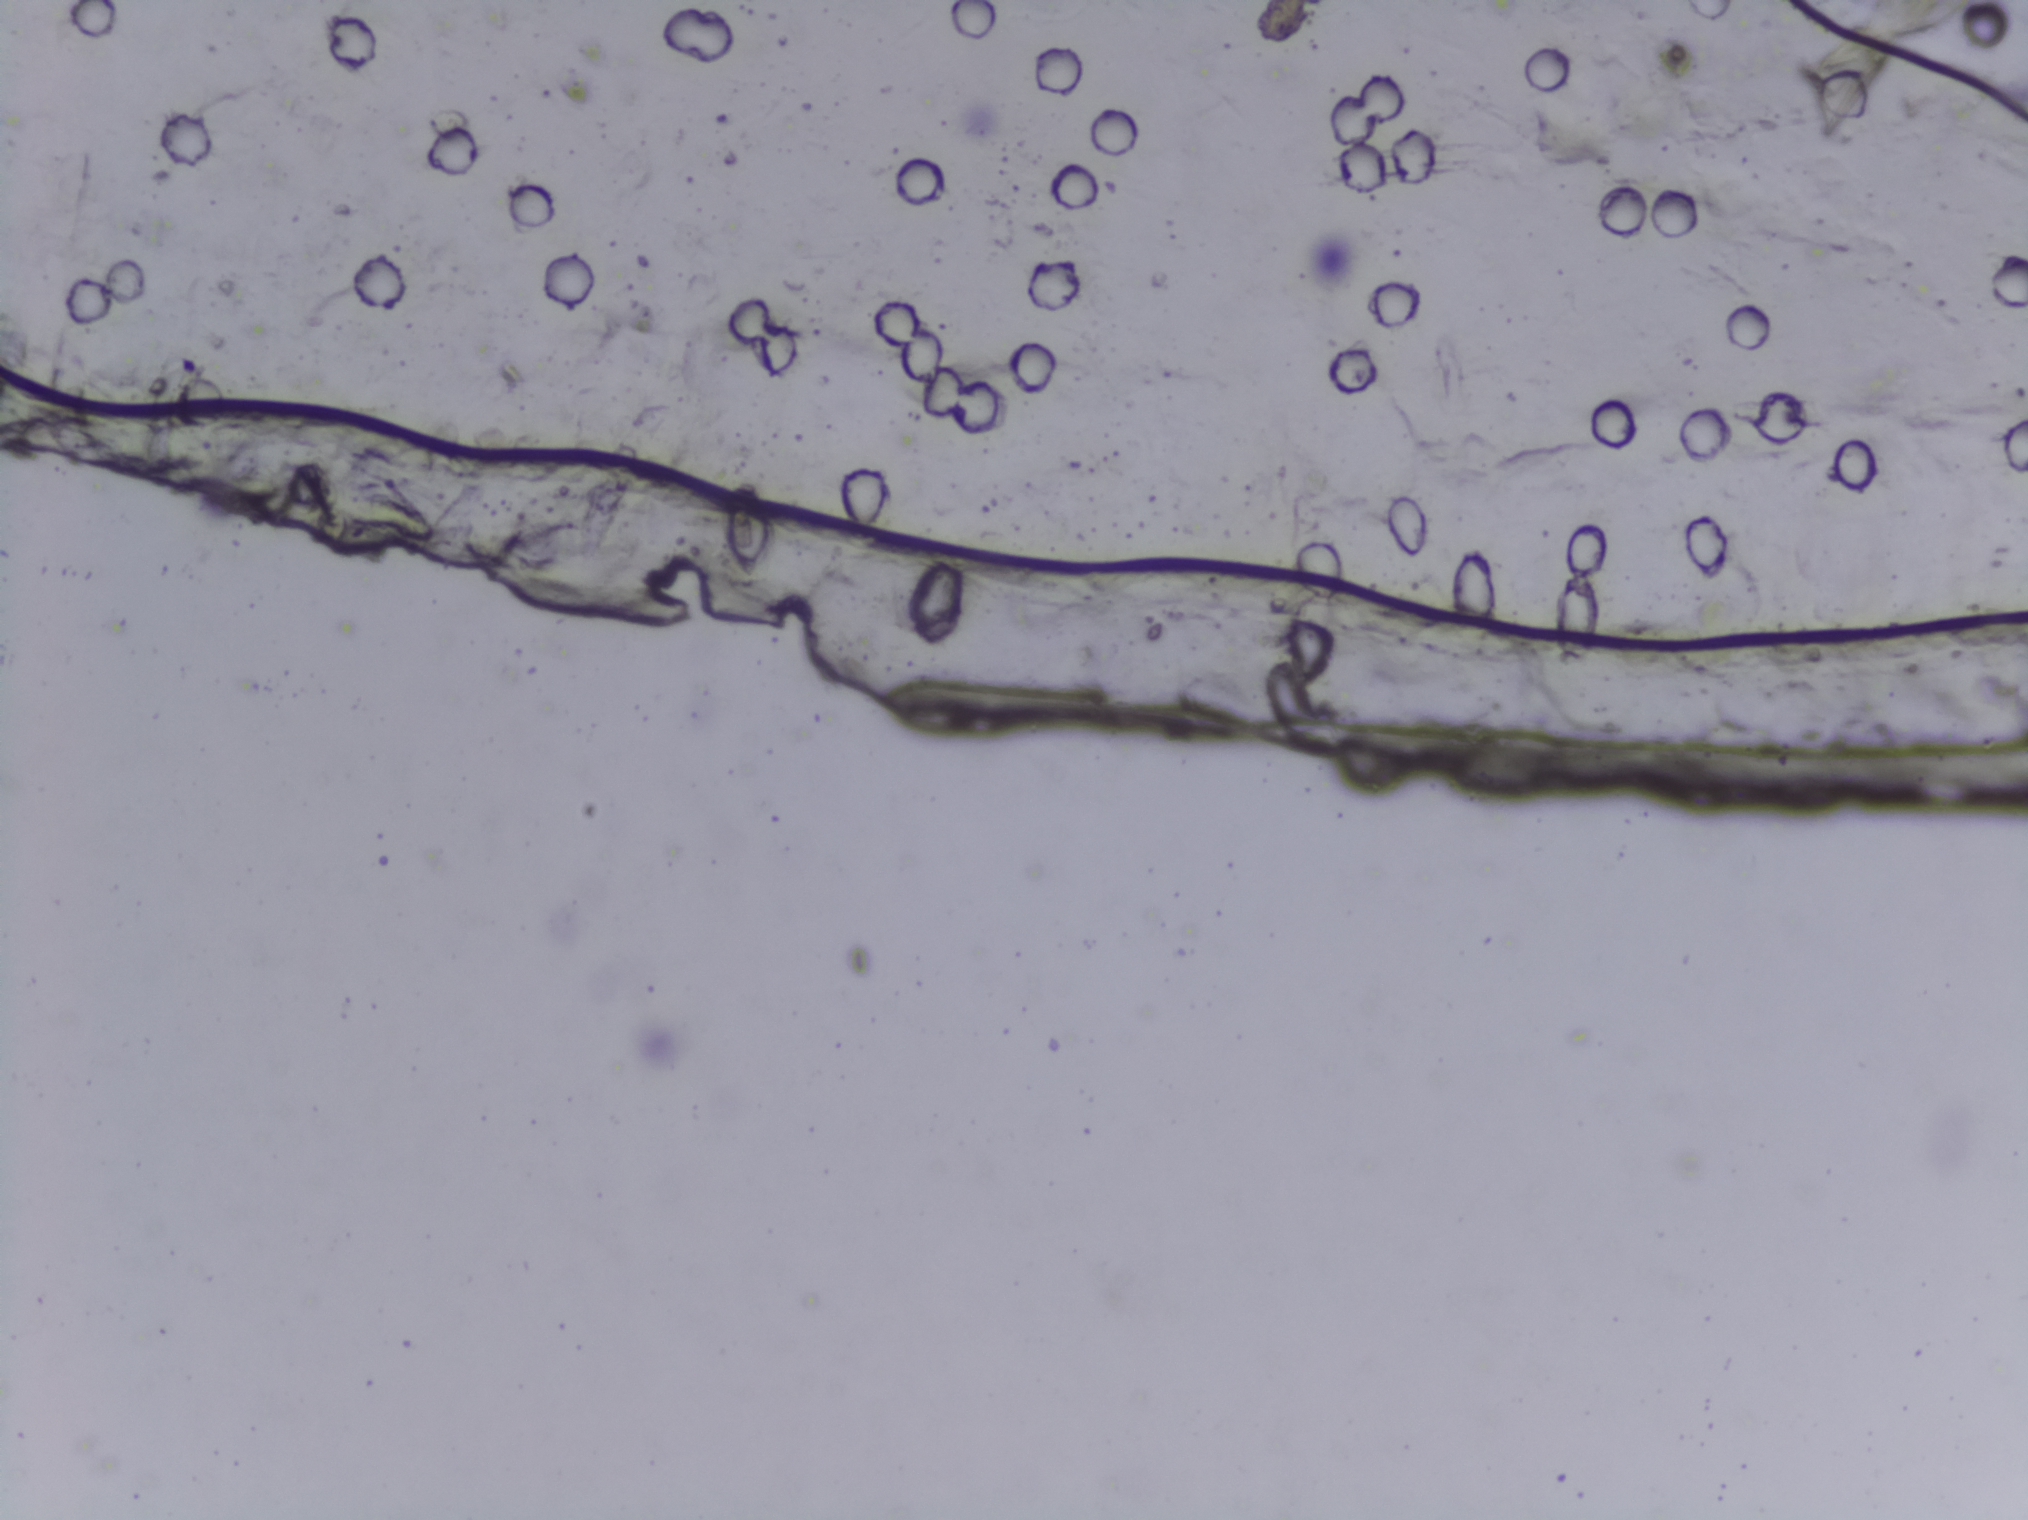
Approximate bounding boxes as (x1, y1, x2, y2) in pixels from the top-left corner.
The expert annotation outlines no Schistosoma egg in this image.
One field of view of a urine filter membrane, 4× objective, 2028 × 1520 pixels.